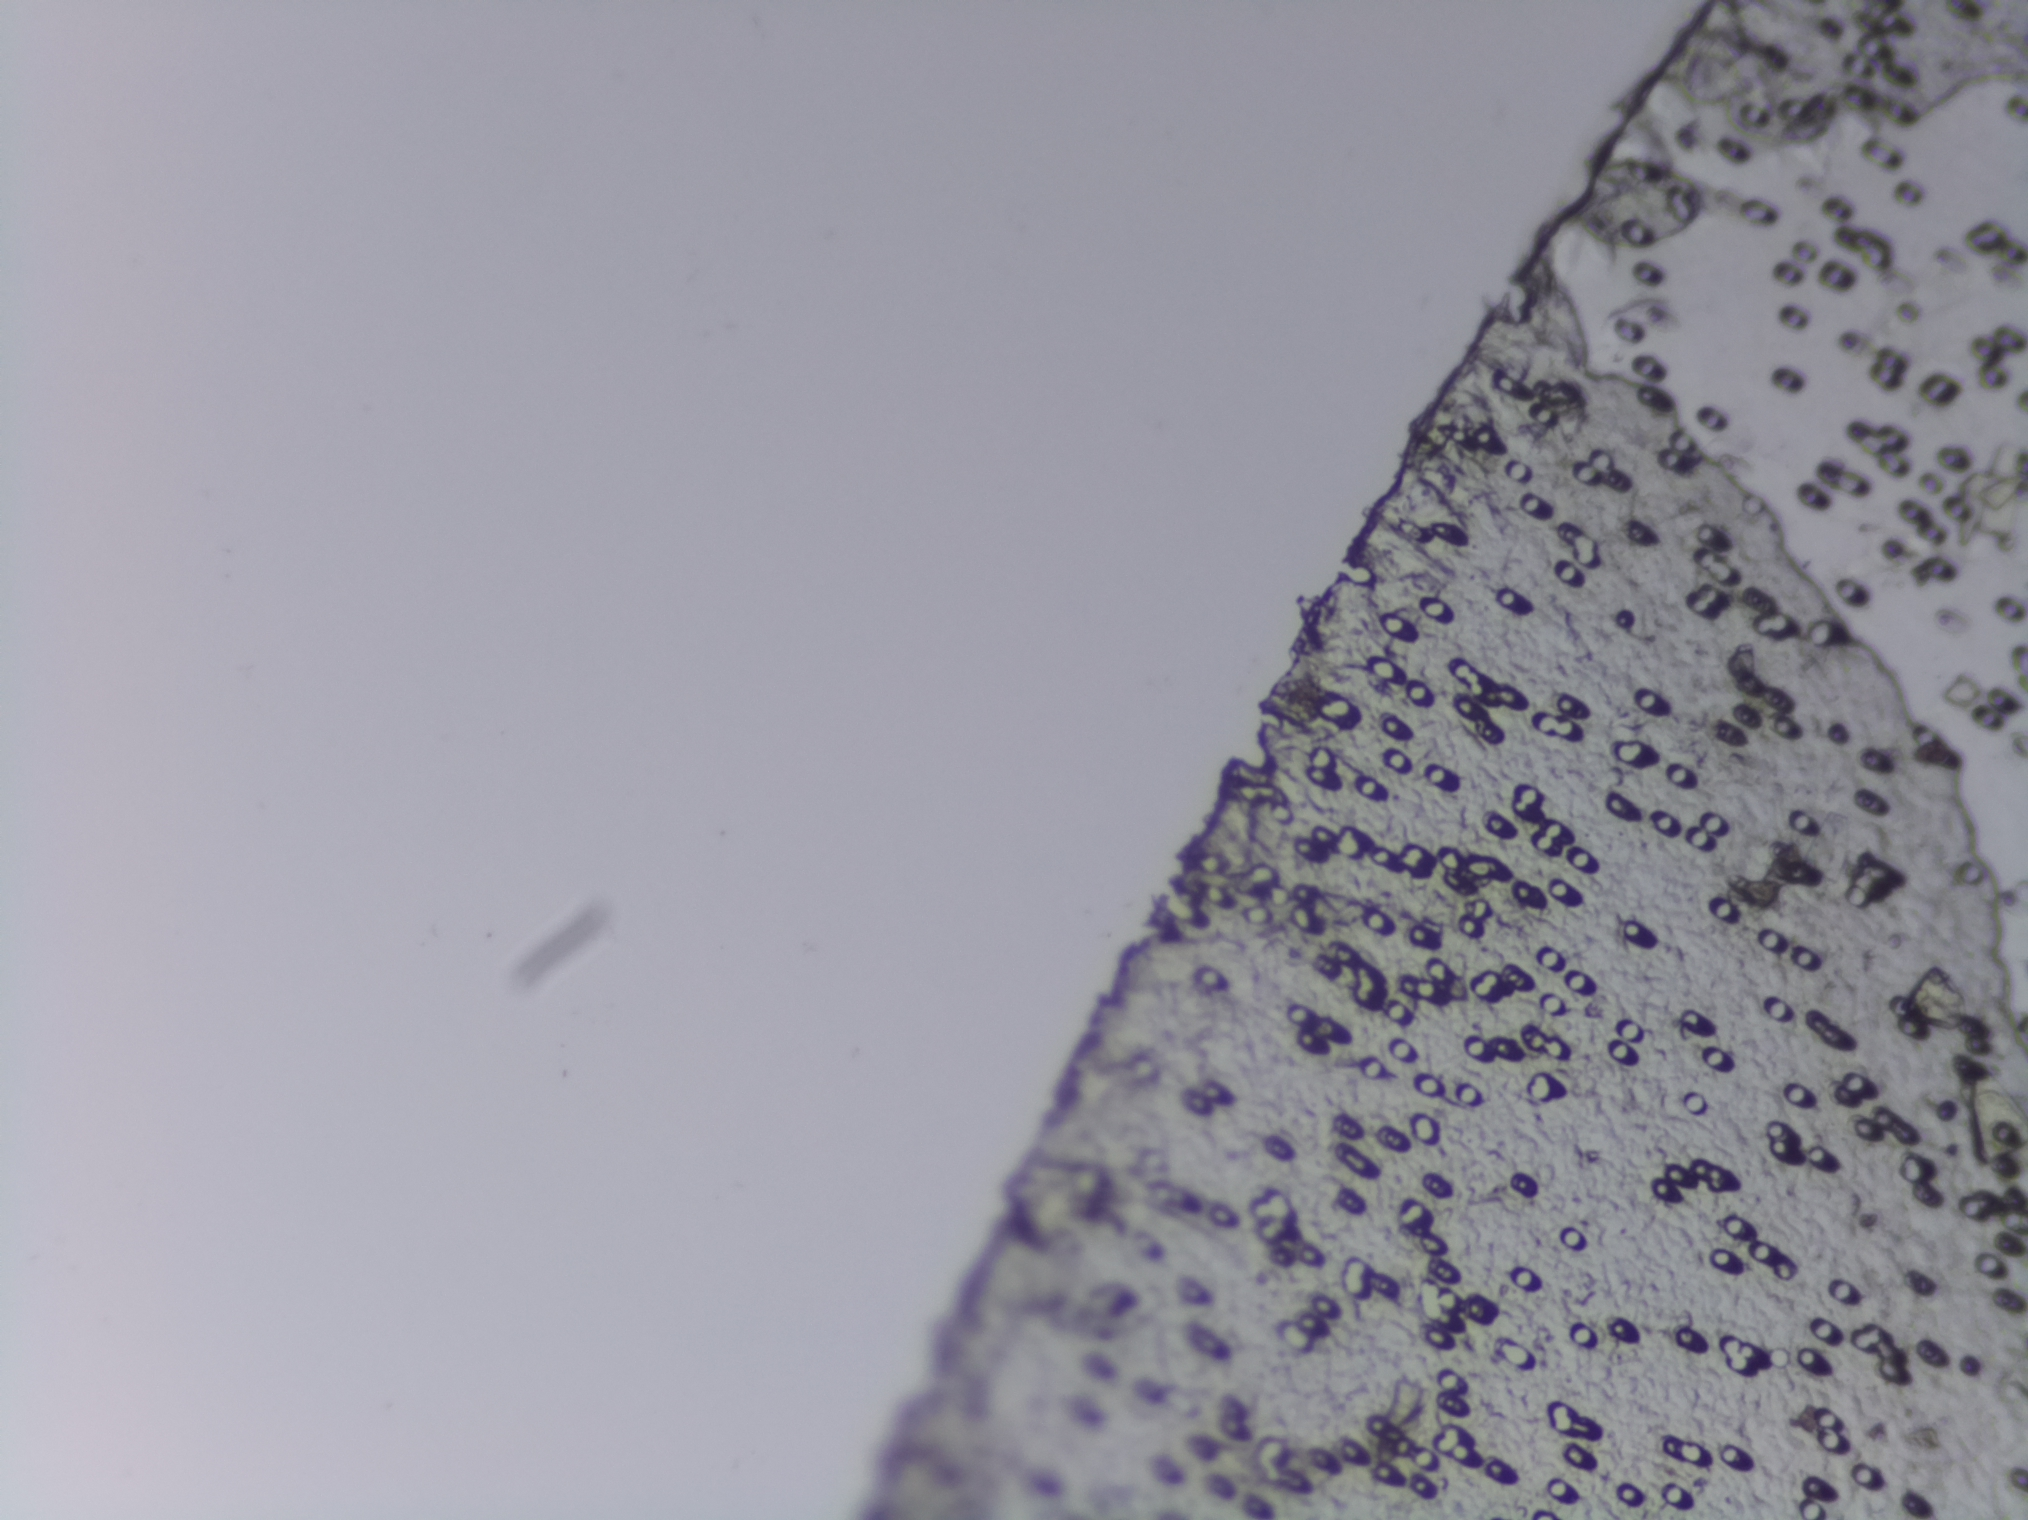
Urine filter membrane photographed through a 4× microscope objective.
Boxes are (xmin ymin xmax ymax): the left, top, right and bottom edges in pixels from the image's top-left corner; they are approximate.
Schistosoma eggs: none outlined.